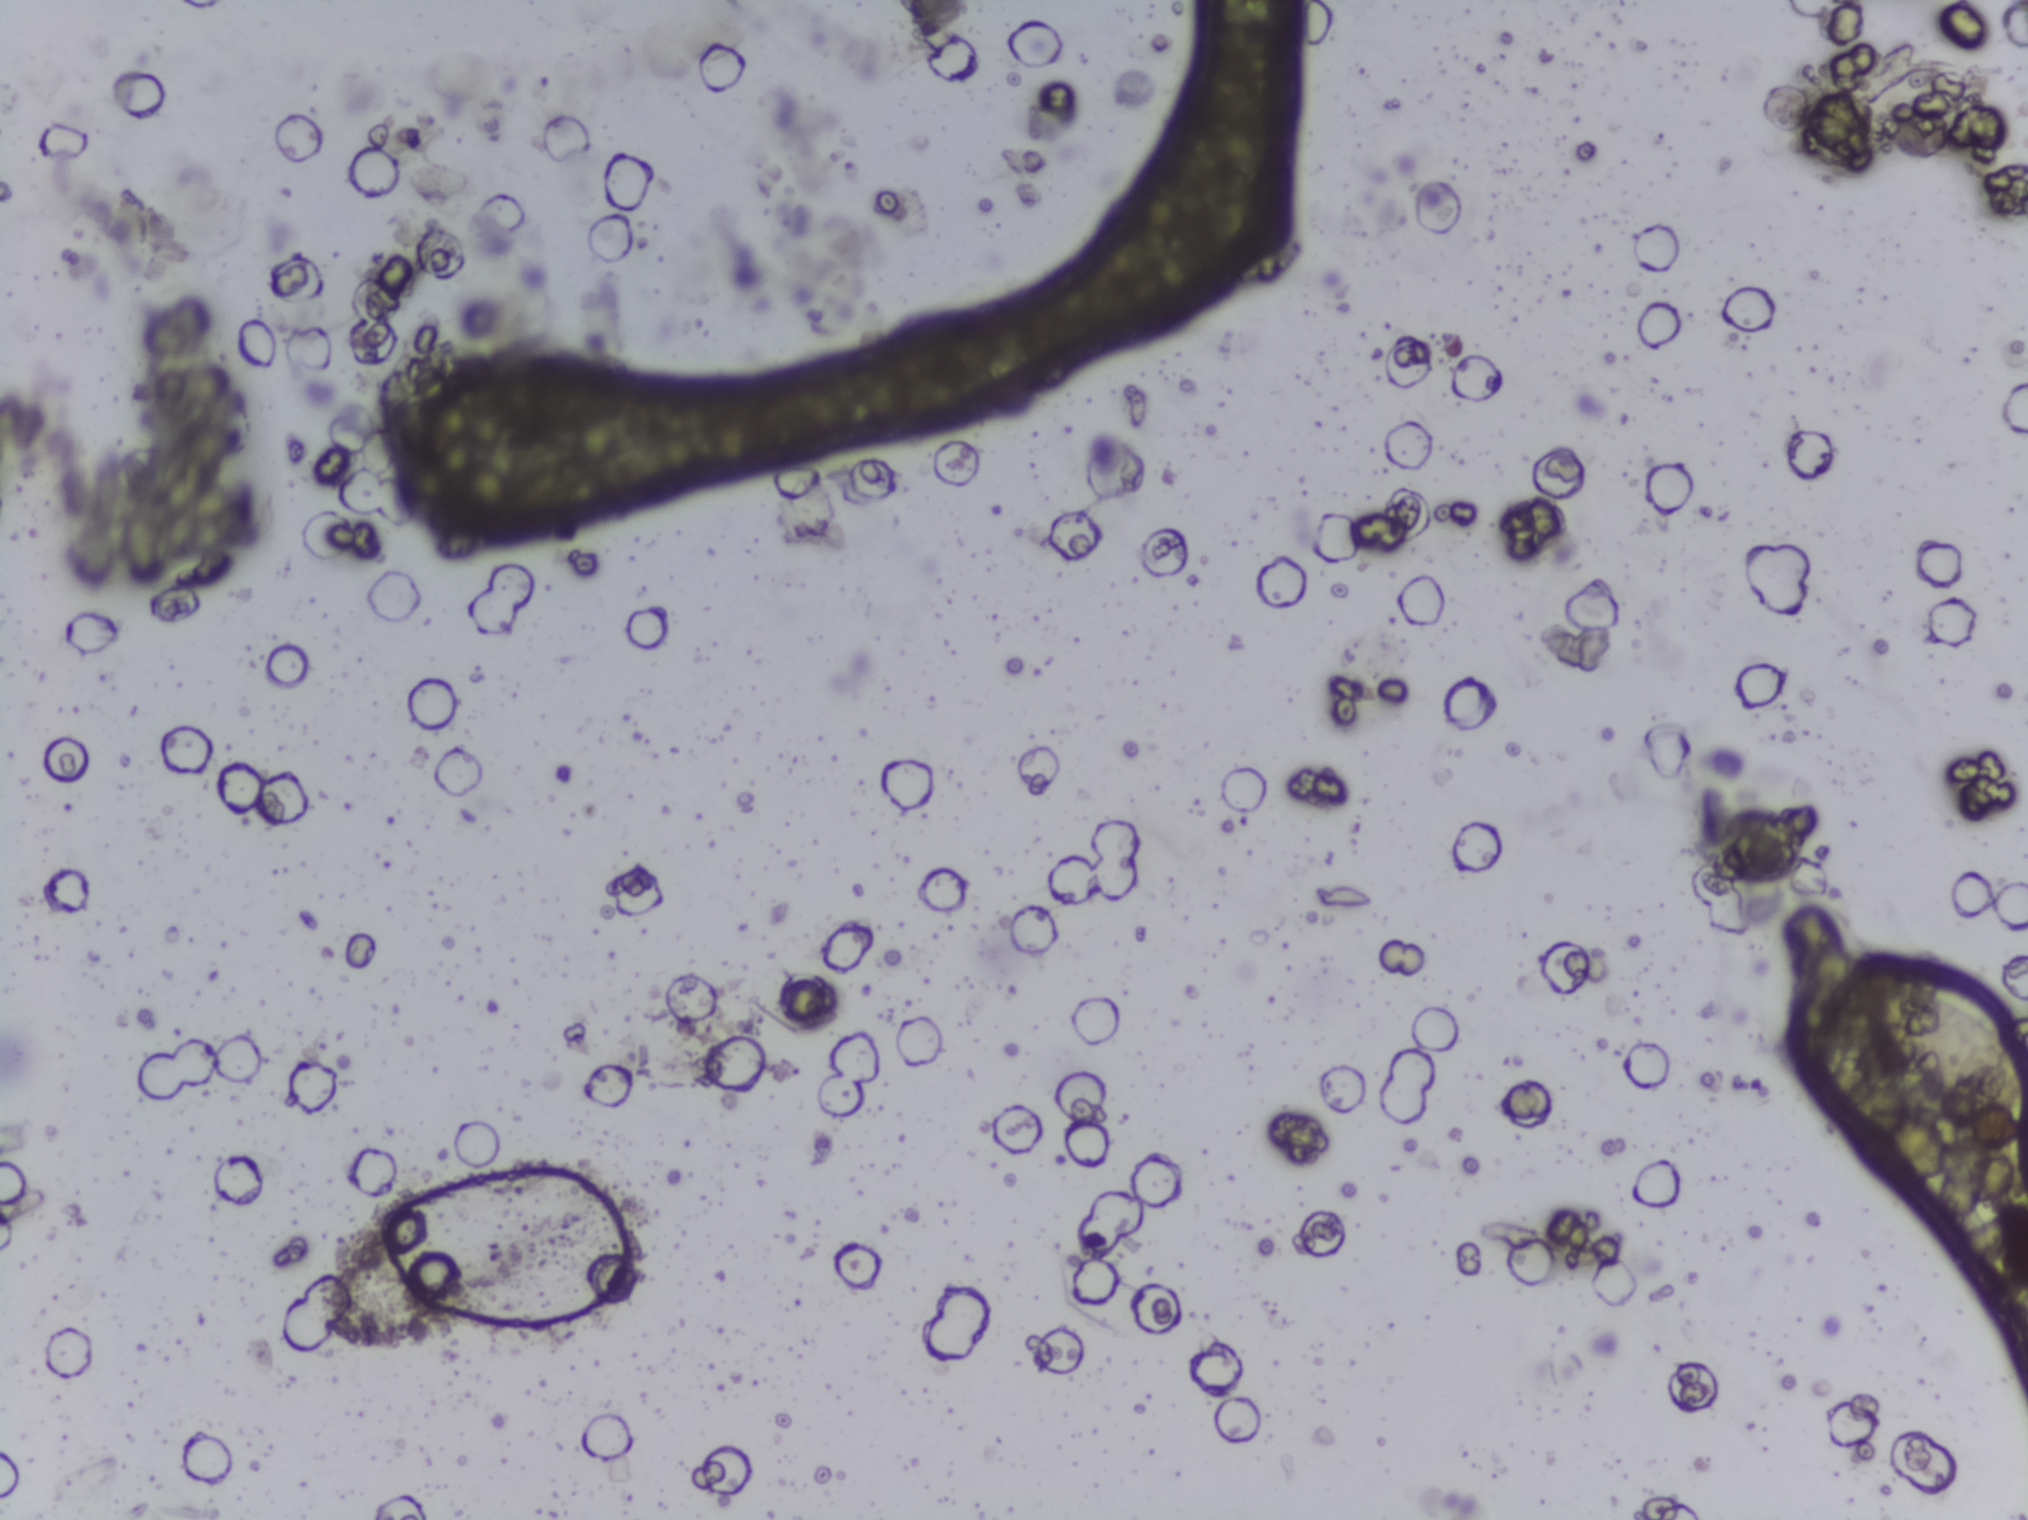
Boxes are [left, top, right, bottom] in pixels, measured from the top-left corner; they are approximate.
One area of this image is outlined as Schistosoma eggs: [1875, 978, 2027, 1131] (reaching the right edge of the frame). A single outlined area may contain several eggs.
One field of view of a urine filter membrane, 4× objective, 2028 × 1520 pixels. Field of view: about 1.5 mm wide and 1.1 mm high.